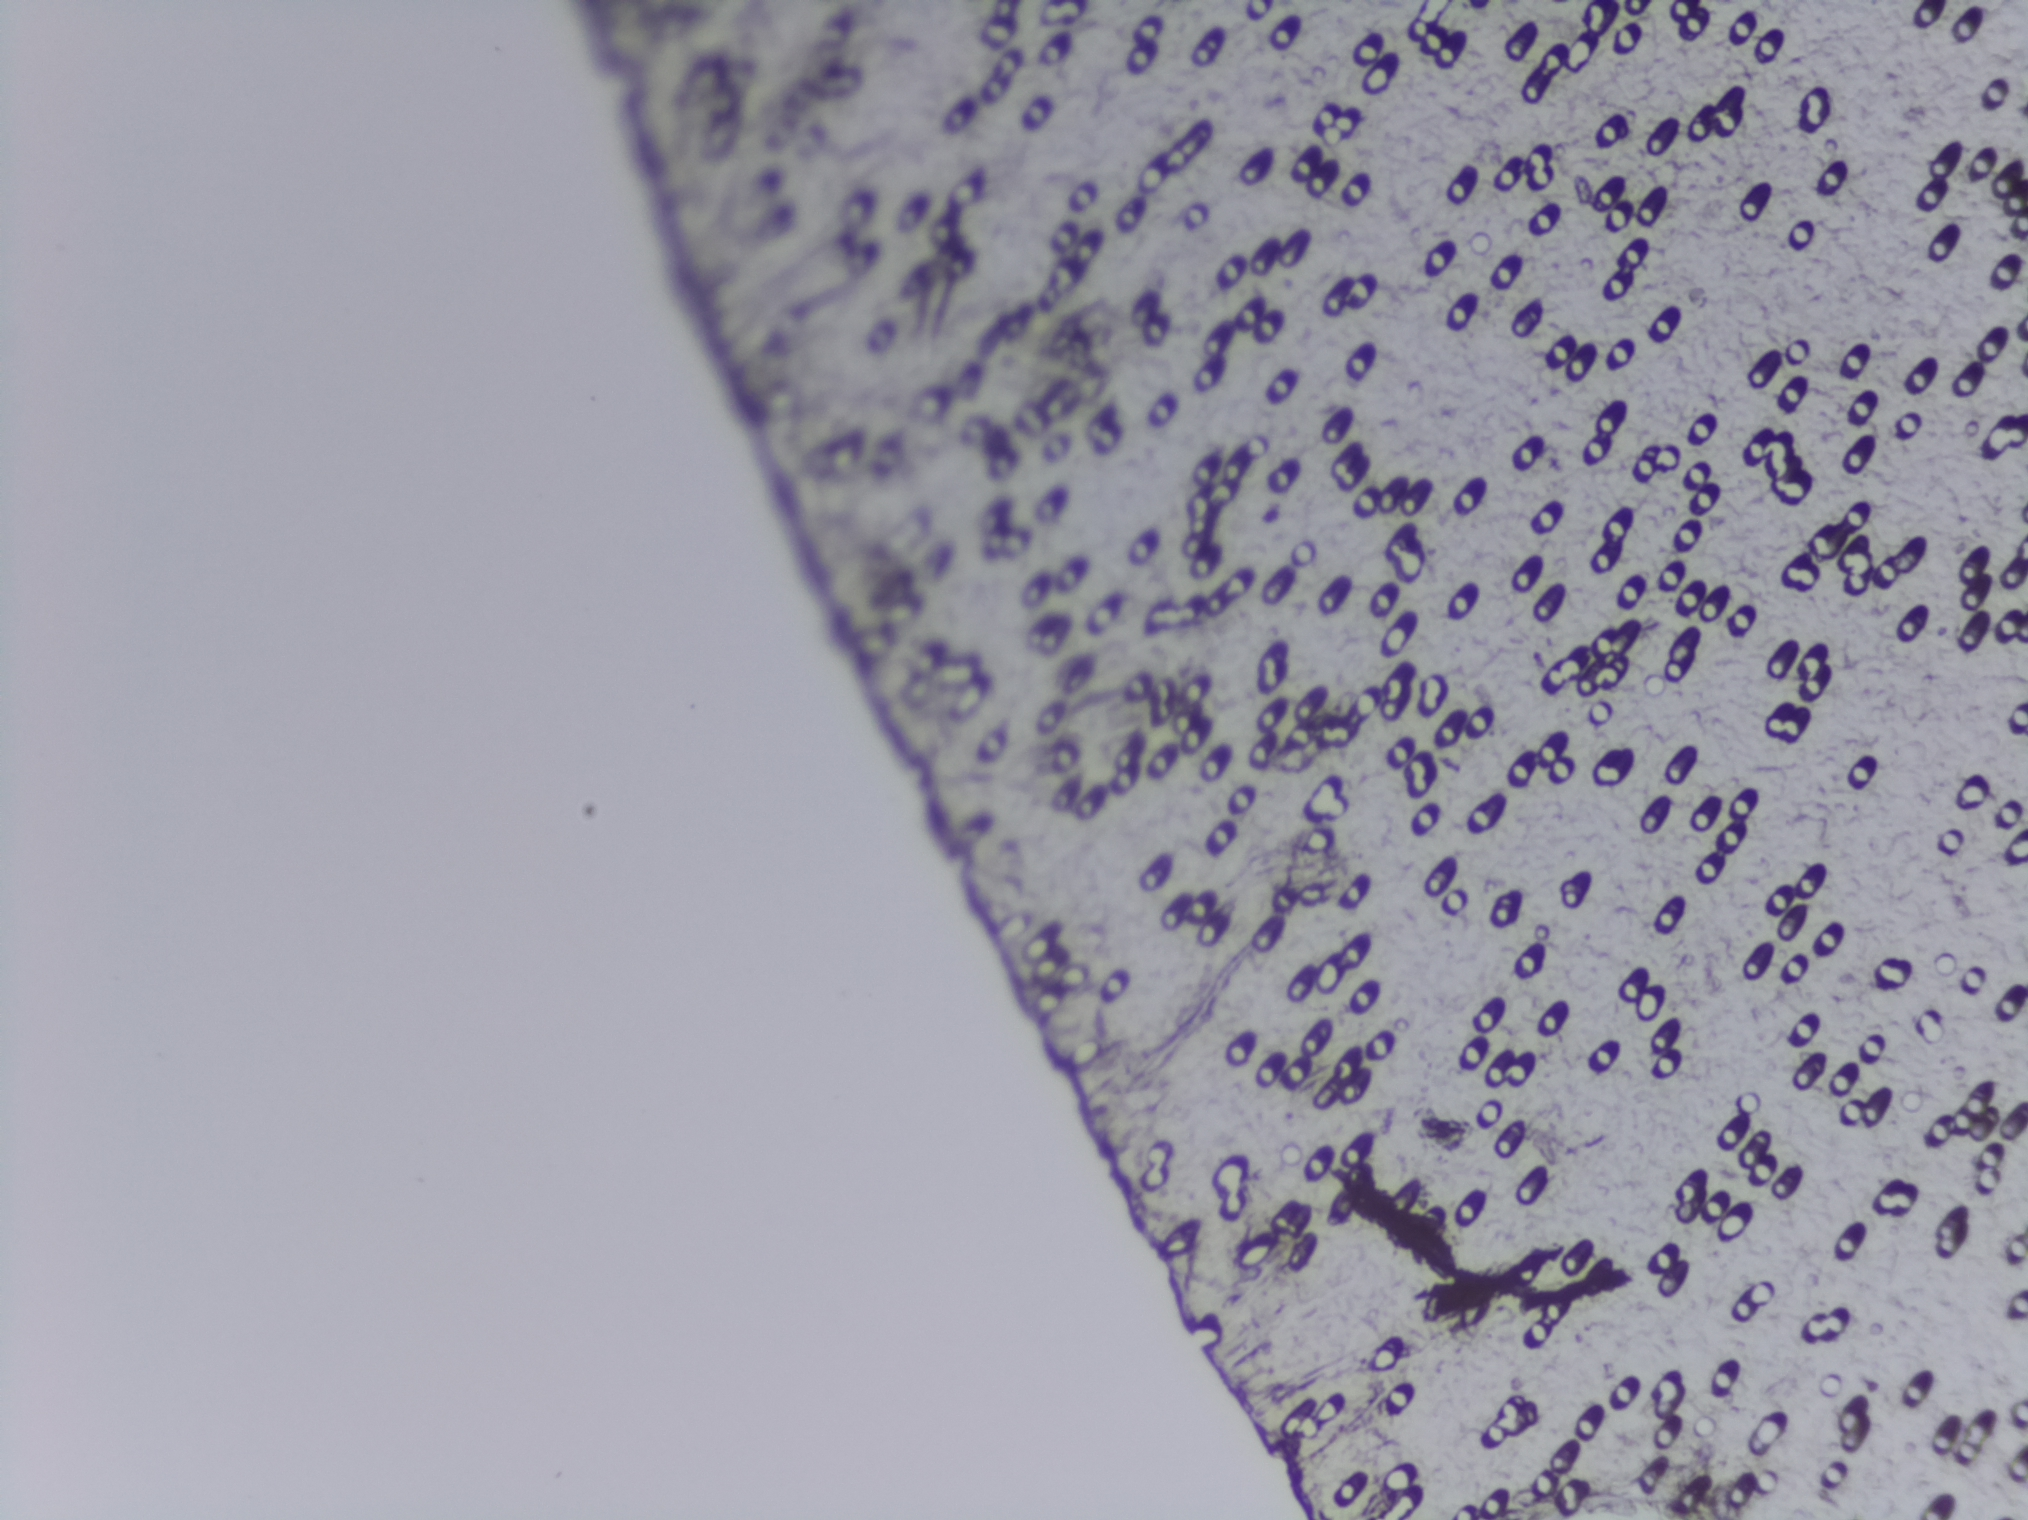
Urine filtration membrane under a 4× objective, photographed by an automated digital microscope.
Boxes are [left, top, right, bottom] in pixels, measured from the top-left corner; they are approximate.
No area of this image was outlined as a Schistosoma egg.